Microscope photograph (4× objective) of a membrane that a urine sample was filtered through.
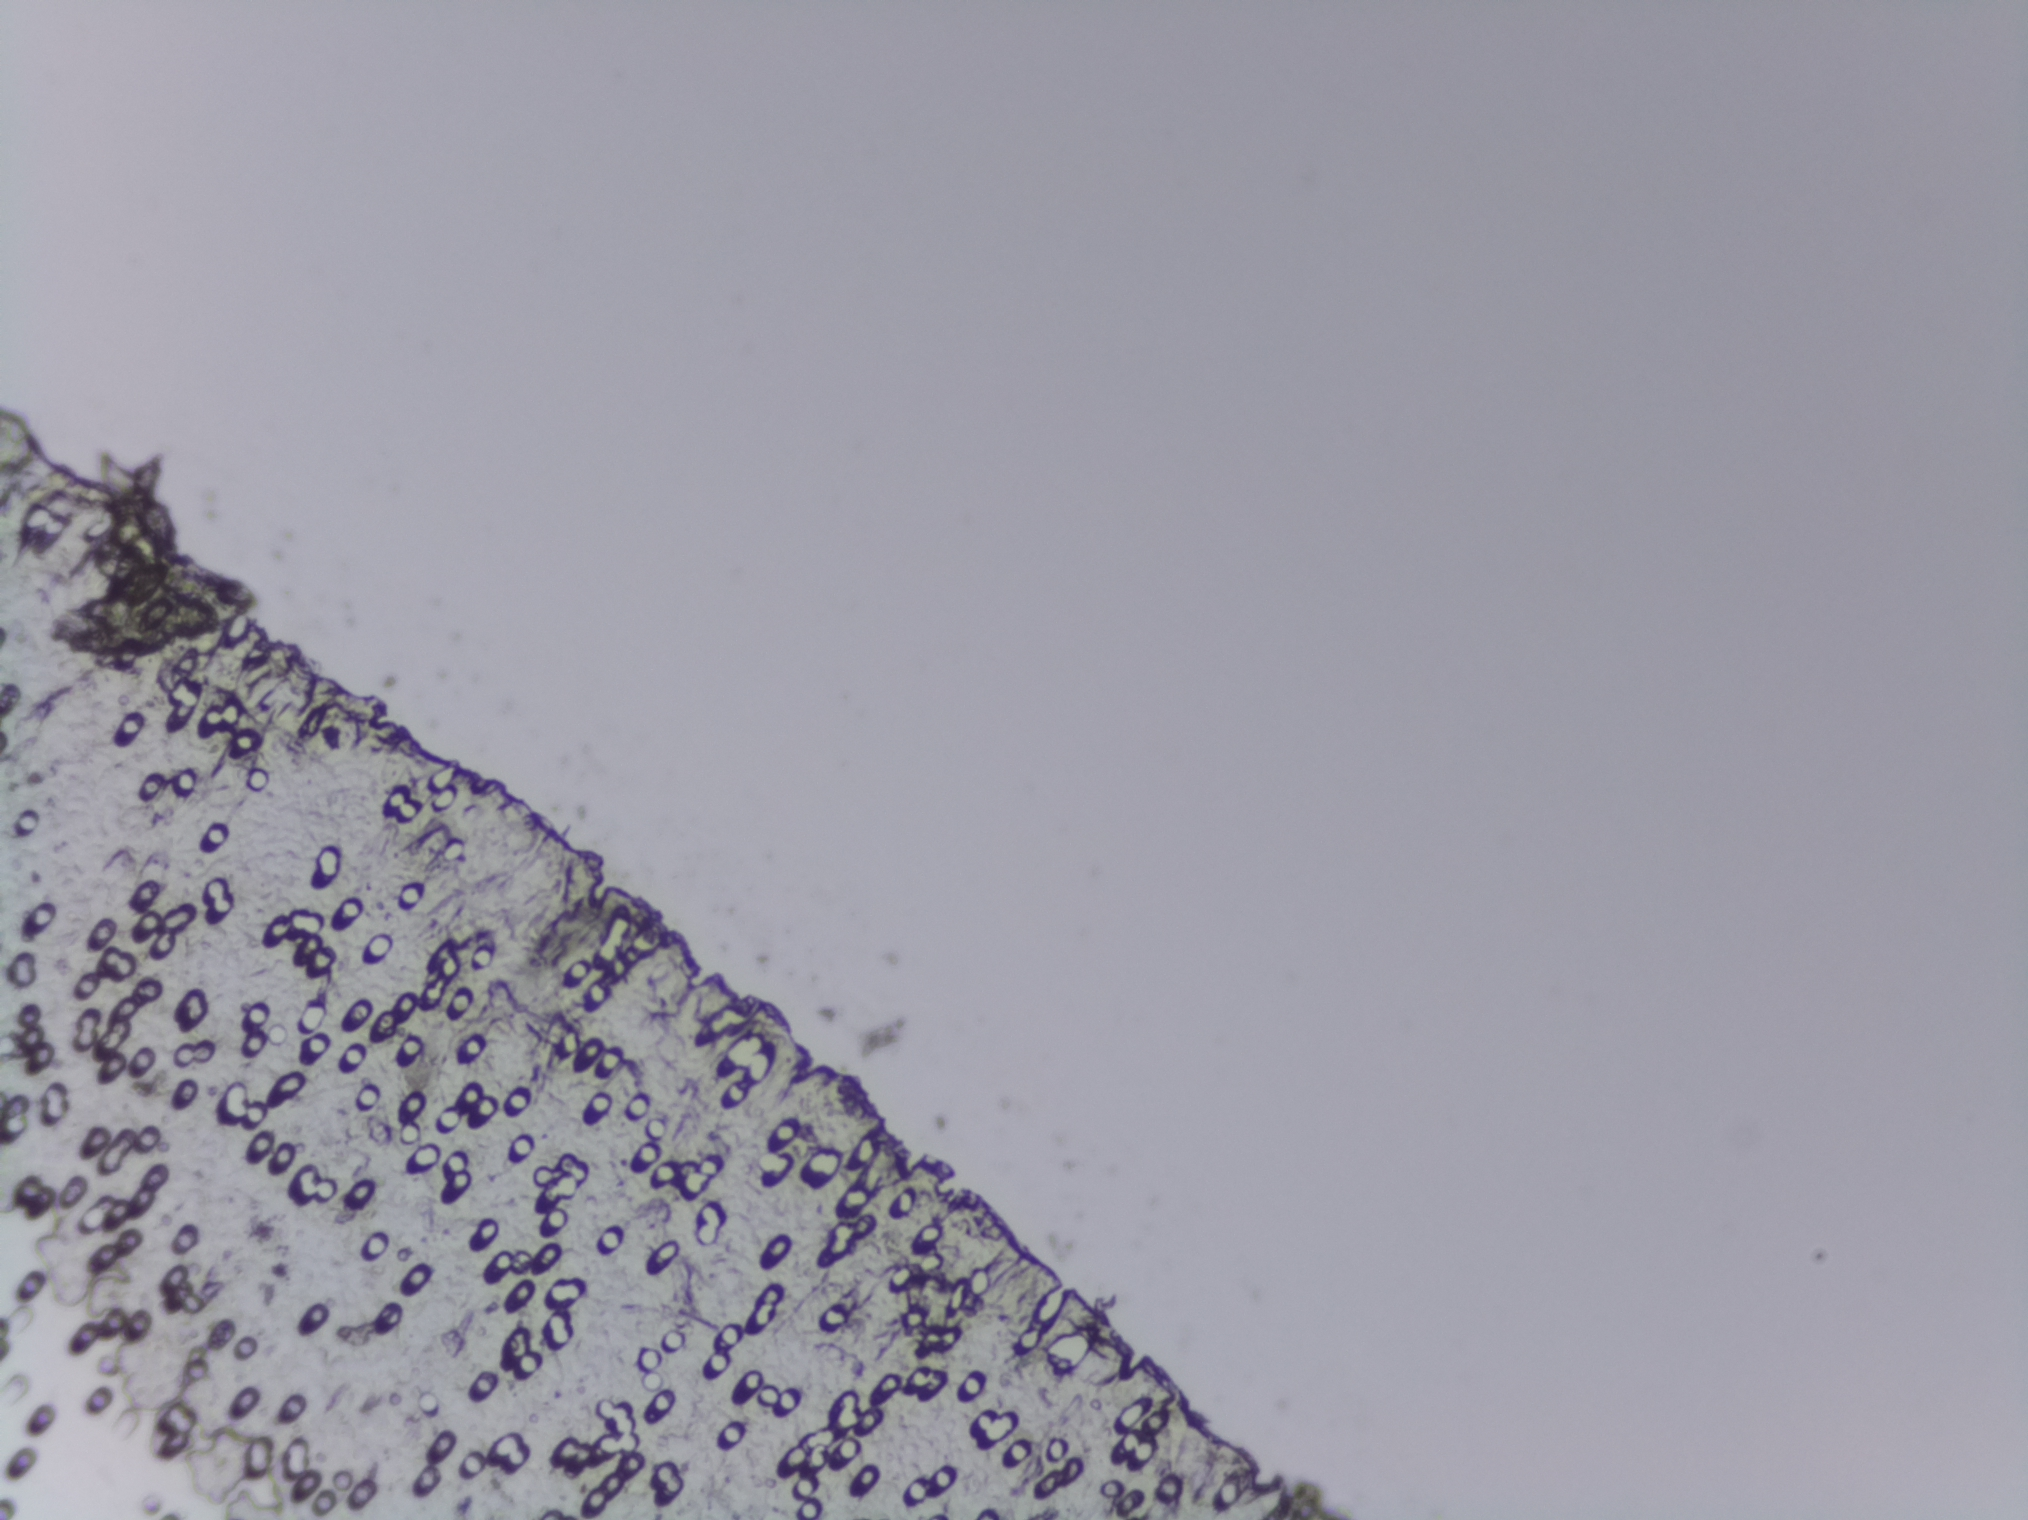
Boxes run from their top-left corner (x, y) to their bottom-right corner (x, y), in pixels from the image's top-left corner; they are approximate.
The expert annotation outlines no Schistosoma egg in this image.